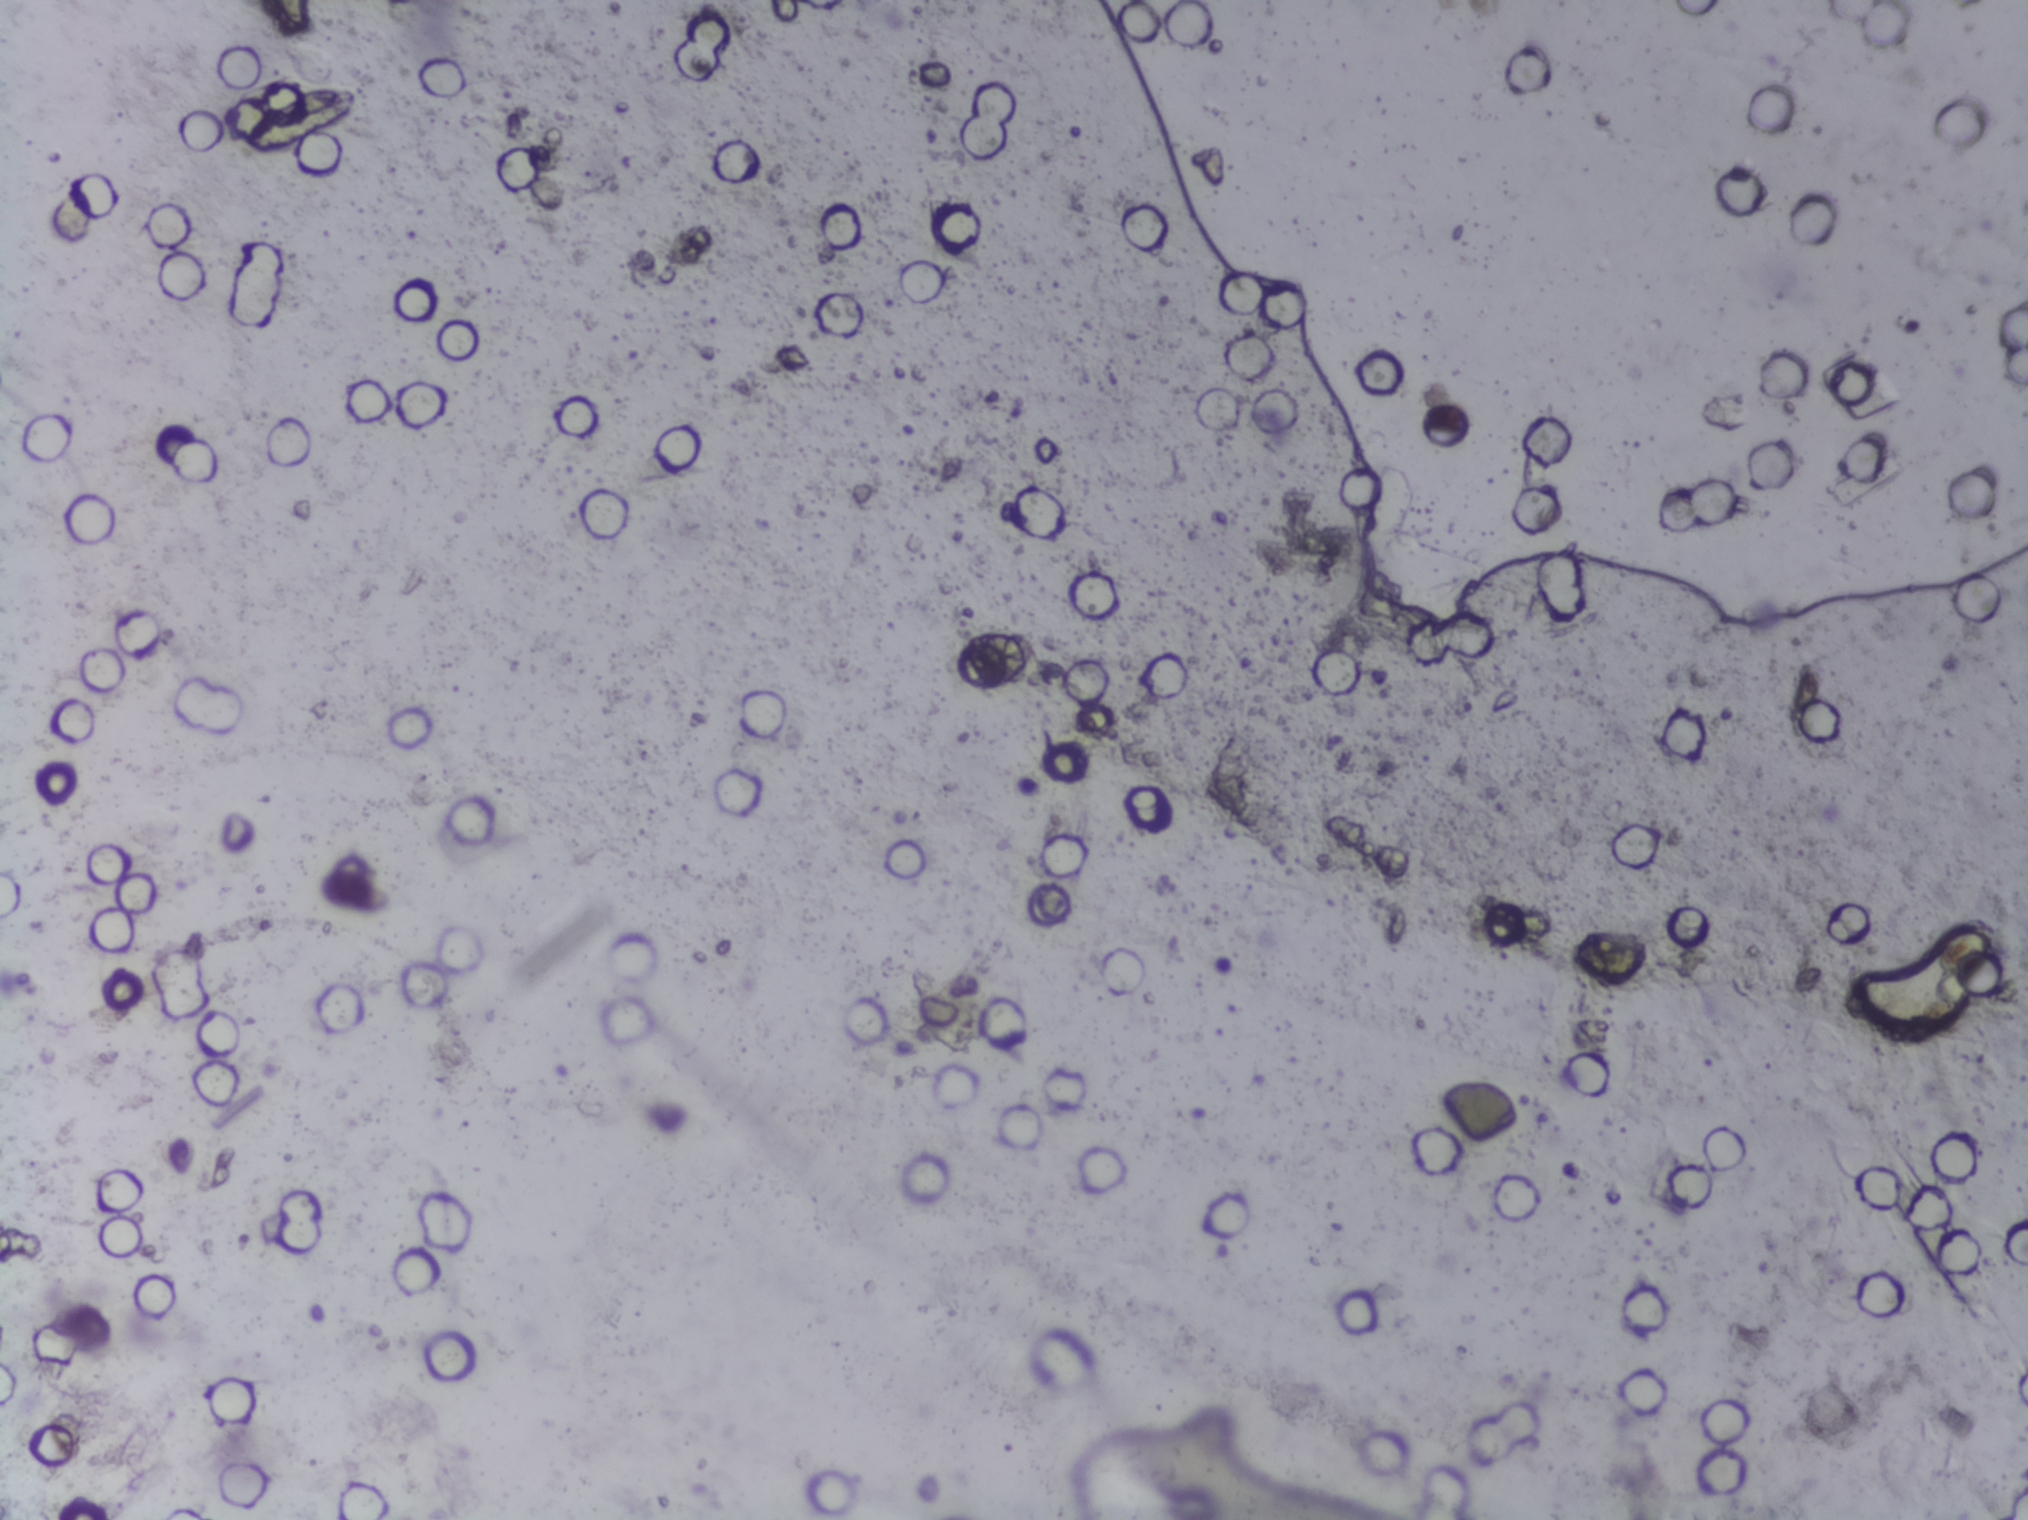
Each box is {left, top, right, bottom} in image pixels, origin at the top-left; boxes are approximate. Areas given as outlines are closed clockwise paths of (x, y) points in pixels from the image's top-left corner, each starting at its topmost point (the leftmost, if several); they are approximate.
The expert annotation outlines no Schistosoma egg in this image.
Urine filtration membrane under a 4× objective, photographed by an automated digital microscope.